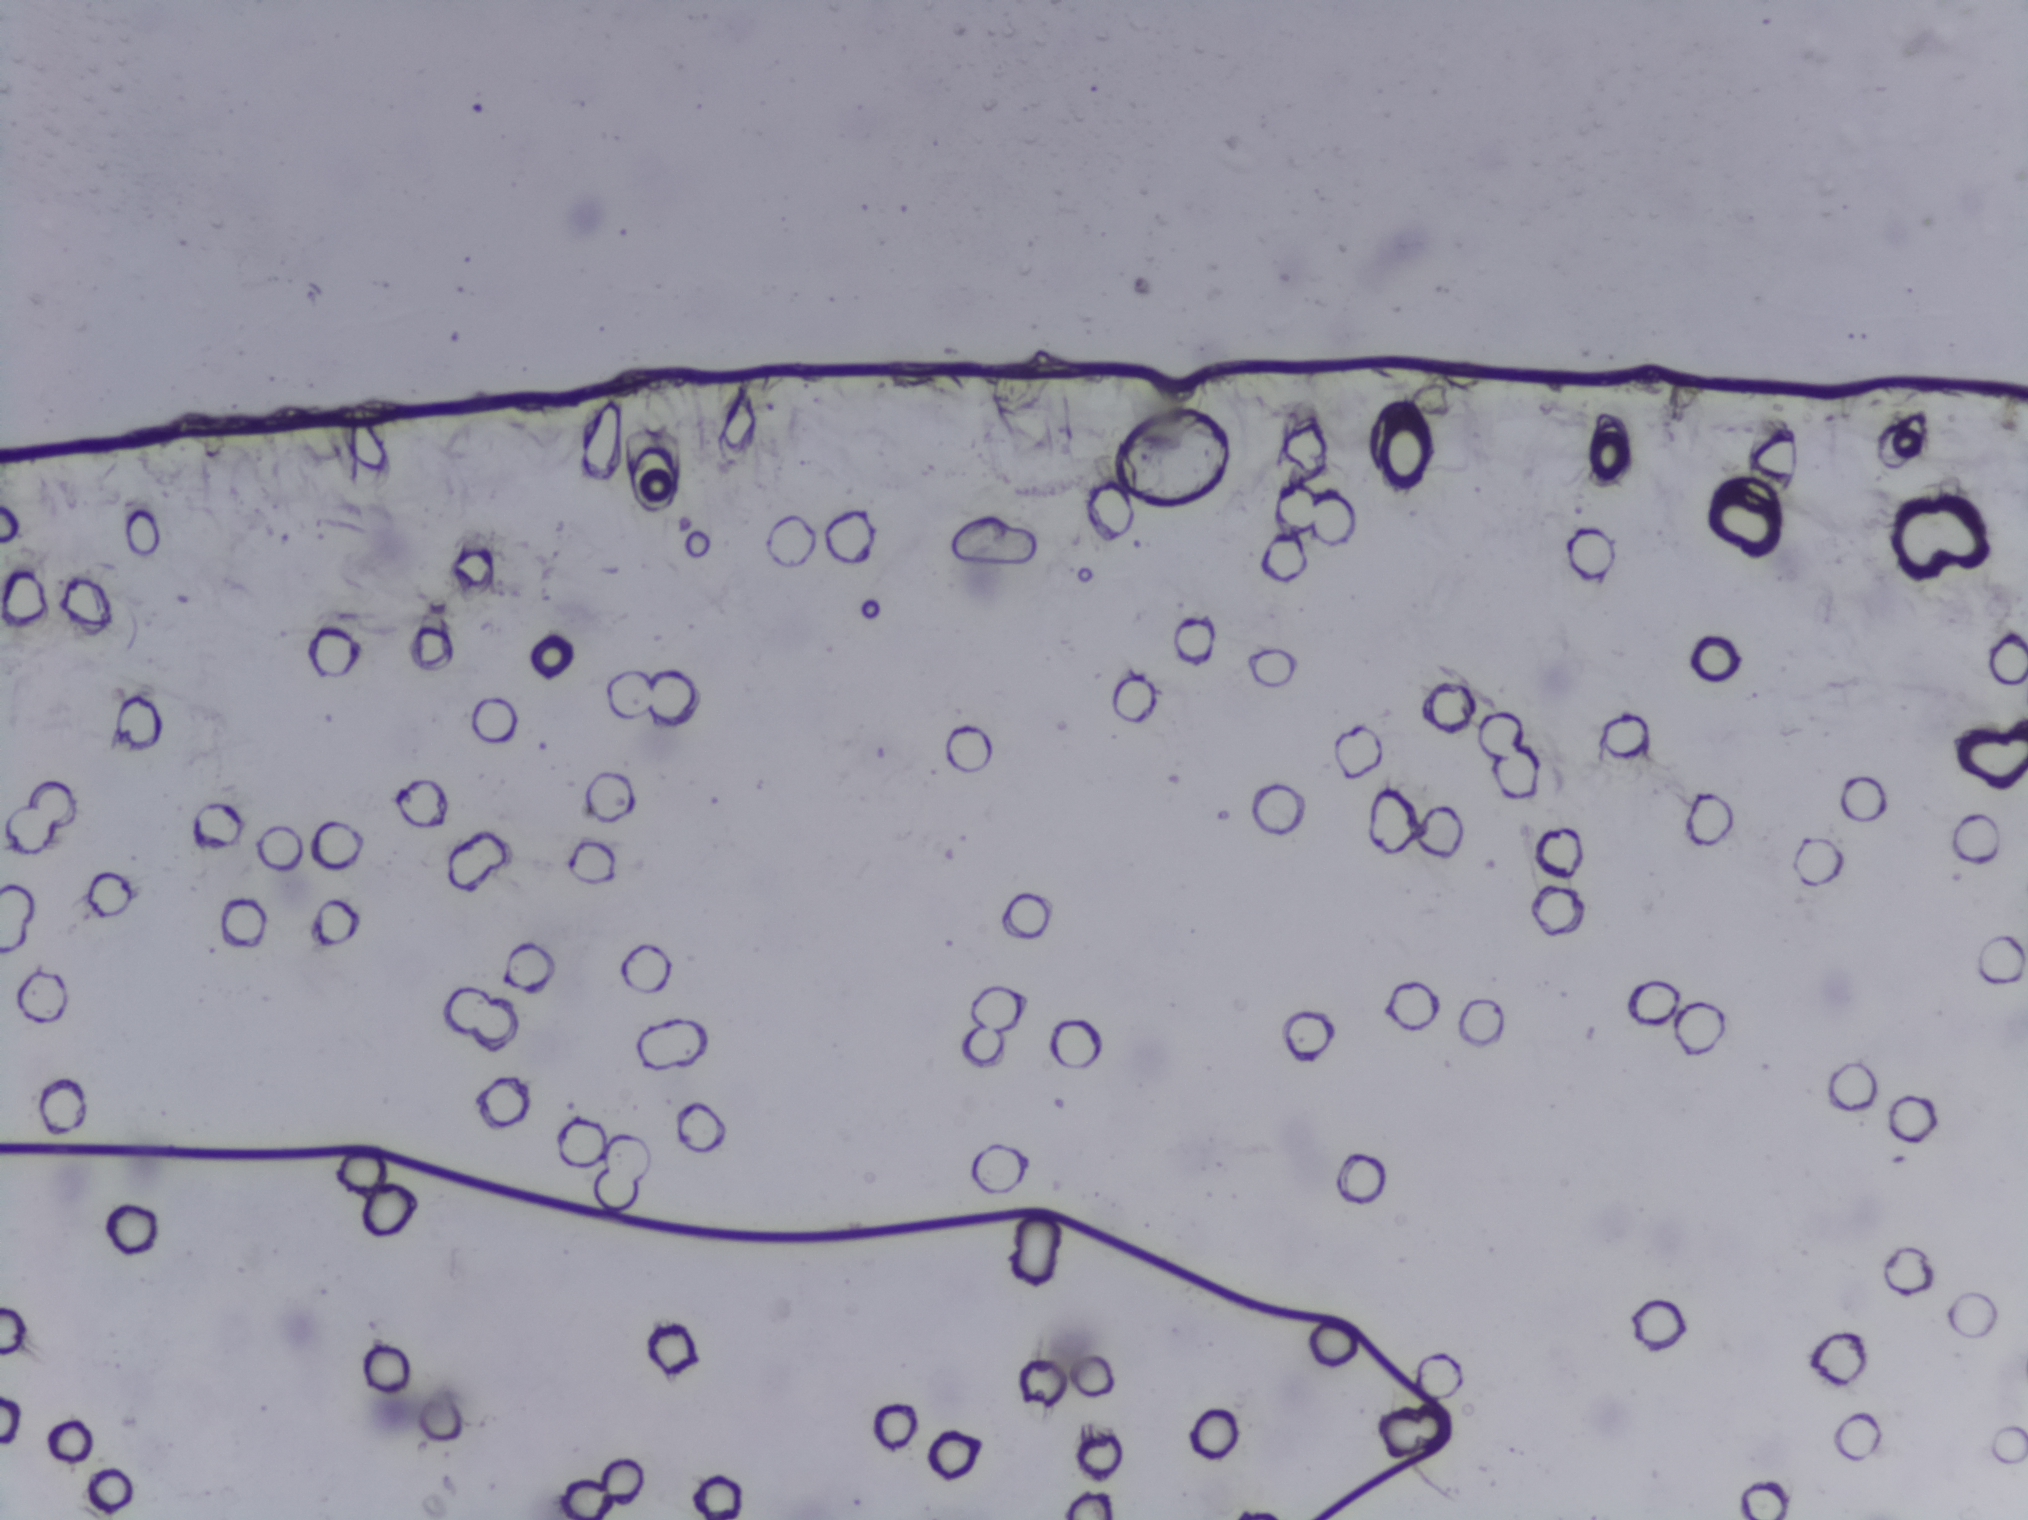
Microscope photograph (4× objective) of a membrane that a urine sample was filtered through.
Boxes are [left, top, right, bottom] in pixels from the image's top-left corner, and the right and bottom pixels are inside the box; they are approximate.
The expert annotation outlines no Schistosoma egg in this image.